Urine filtration membrane under a 4× objective, photographed by an automated digital microscope.
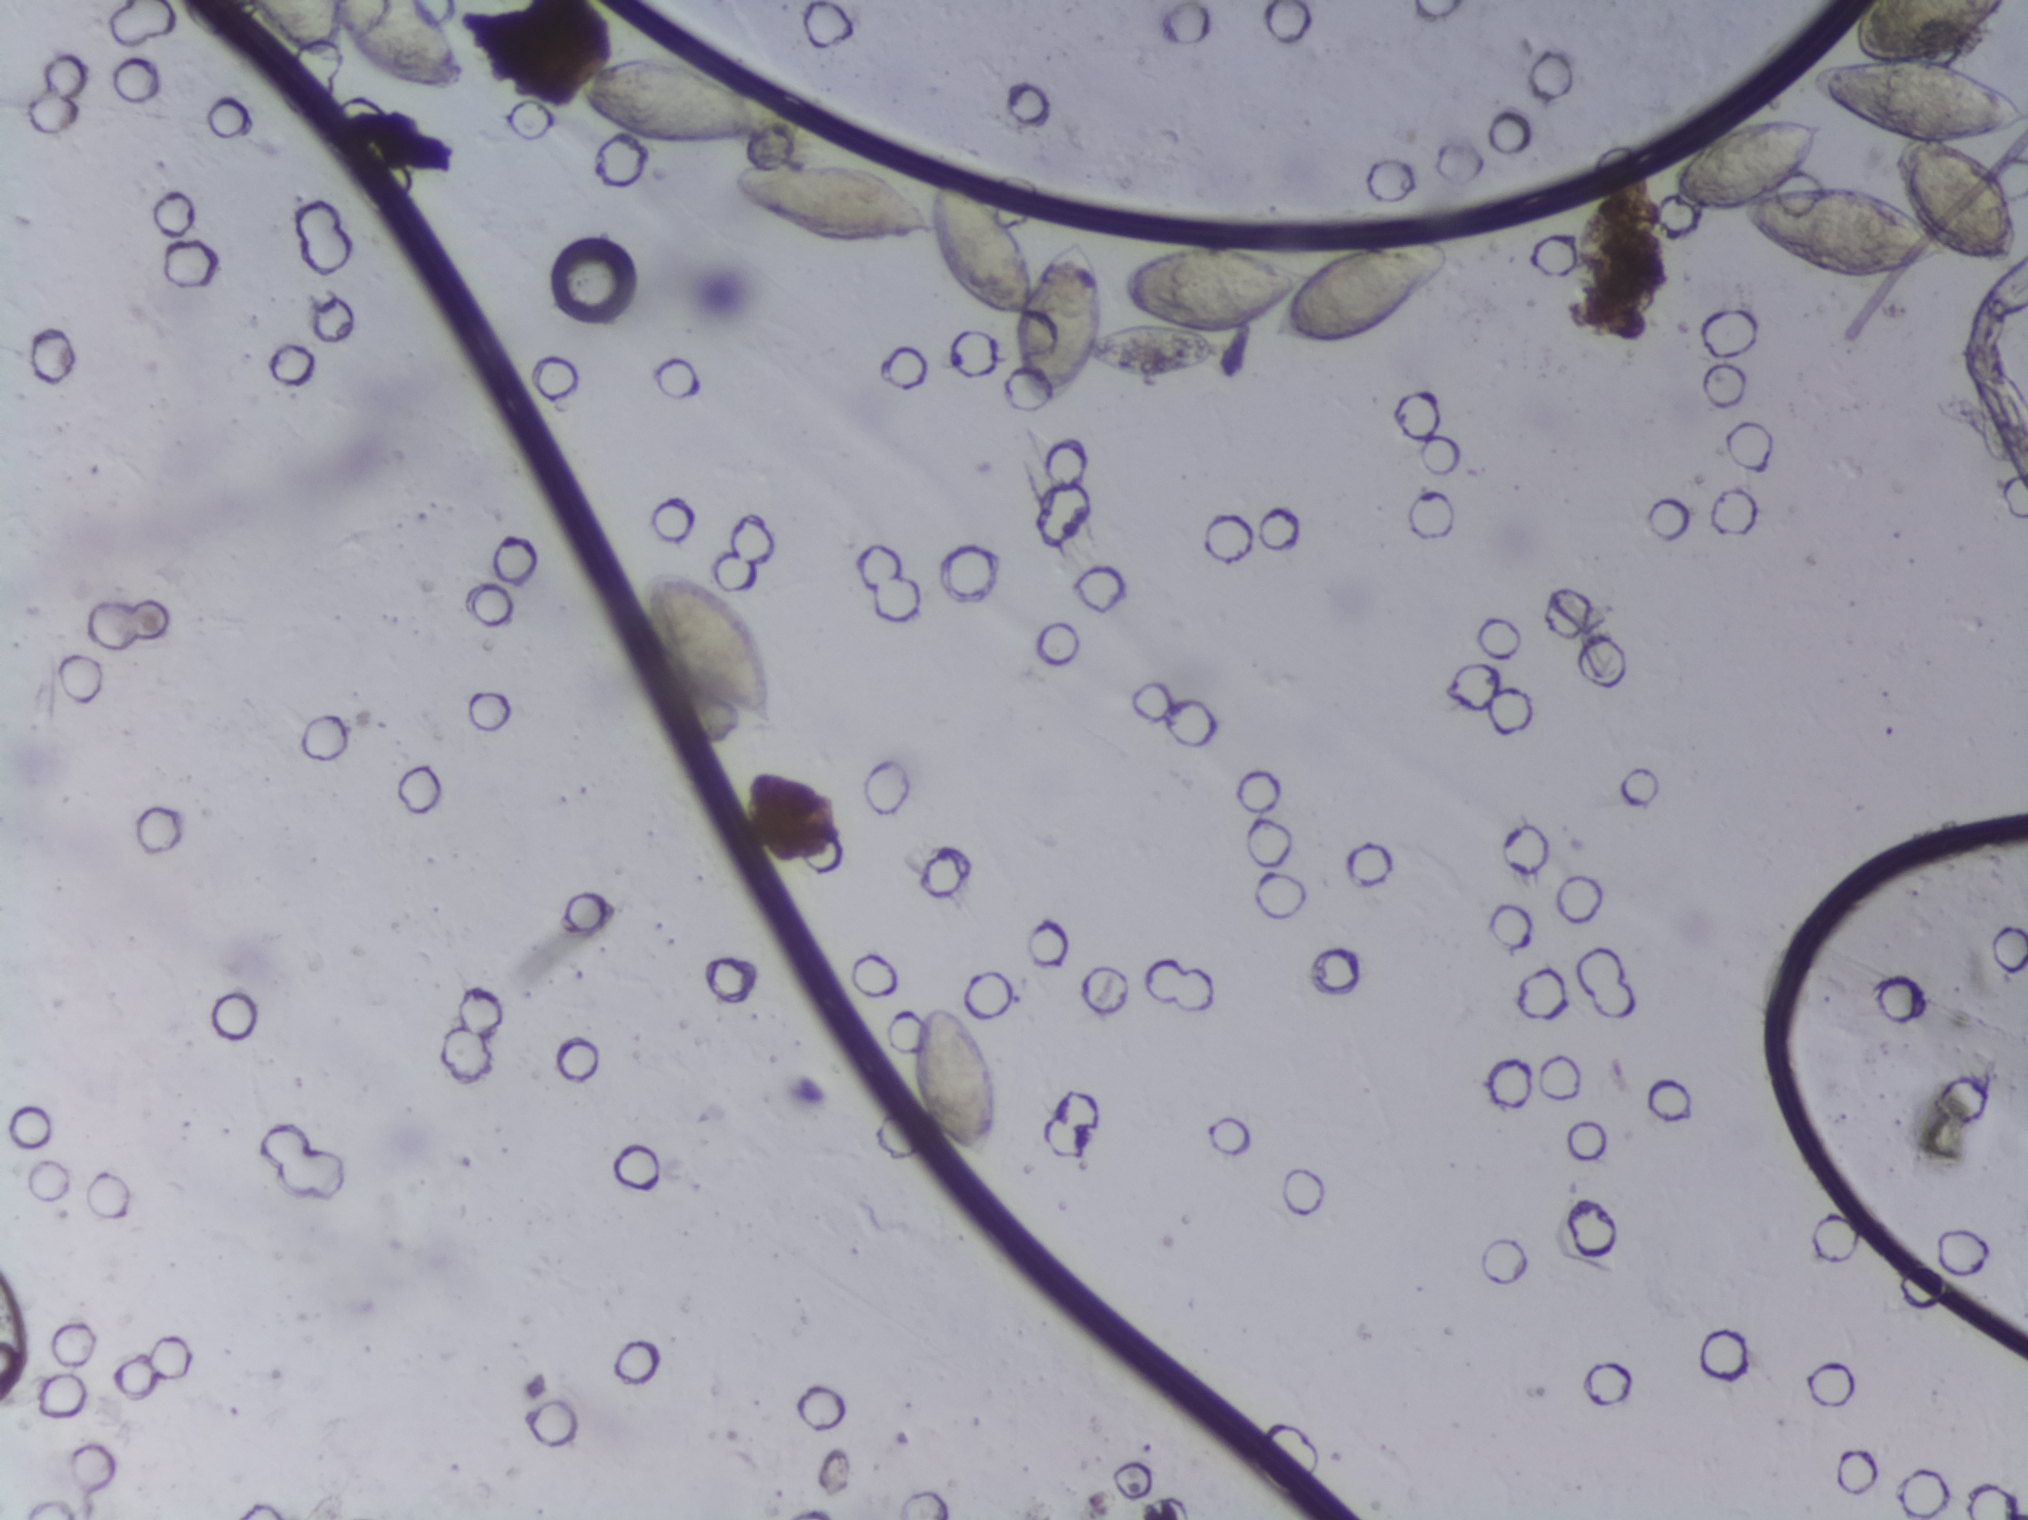
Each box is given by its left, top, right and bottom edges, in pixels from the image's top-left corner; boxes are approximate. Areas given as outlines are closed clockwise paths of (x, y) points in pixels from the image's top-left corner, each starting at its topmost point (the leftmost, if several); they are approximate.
Six areas of this image are outlined as Schistosoma eggs, from left to right: box (left=243, top=0, right=466, bottom=97) (reaching the top edge of the frame); box (left=575, top=48, right=791, bottom=147); box (left=644, top=567, right=778, bottom=734); outline (787, 154), (866, 160), (909, 186), (927, 213), (929, 197), (946, 180), (971, 179), (1025, 234), (1033, 270), (1061, 240), (1083, 235), (1104, 272), (1107, 329), (1139, 314), (1124, 296), (1120, 272), (1150, 249), (1175, 241), (1223, 237), (1310, 270), (1345, 242), (1413, 232), (1448, 244), (1449, 266), (1433, 288), (1360, 347), (1318, 351), (1282, 343), (1270, 333), (1277, 311), (1246, 335), (1219, 336), (1224, 355), (1205, 370), (1140, 380), (1097, 362), (1066, 405), (1034, 411), (1016, 375), (1014, 322), (960, 298), (930, 238), (822, 243), (770, 222), (729, 188), (732, 168) (eggs clustered together); box (left=912, top=1004, right=998, bottom=1166); outline (1865, 0), (2012, 0), (1980, 39), (1955, 53), (2006, 82), (2027, 107), (2022, 129), (1972, 143), (1994, 160), (2020, 218), (2020, 261), (2014, 267), (1972, 271), (1949, 256), (1884, 279), (1817, 281), (1781, 260), (1740, 216), (1698, 216), (1673, 207), (1673, 172), (1708, 128), (1770, 113), (1818, 115), (1824, 123), (1803, 178), (1862, 180), (1905, 199), (1897, 176), (1898, 143), (1871, 133), (1805, 75), (1805, 67), (1824, 56), (1855, 47), (1853, 28) (eggs clustered together; reaching the top and right edges of the frame). Eggs that touch can end up inside the same outlined area.